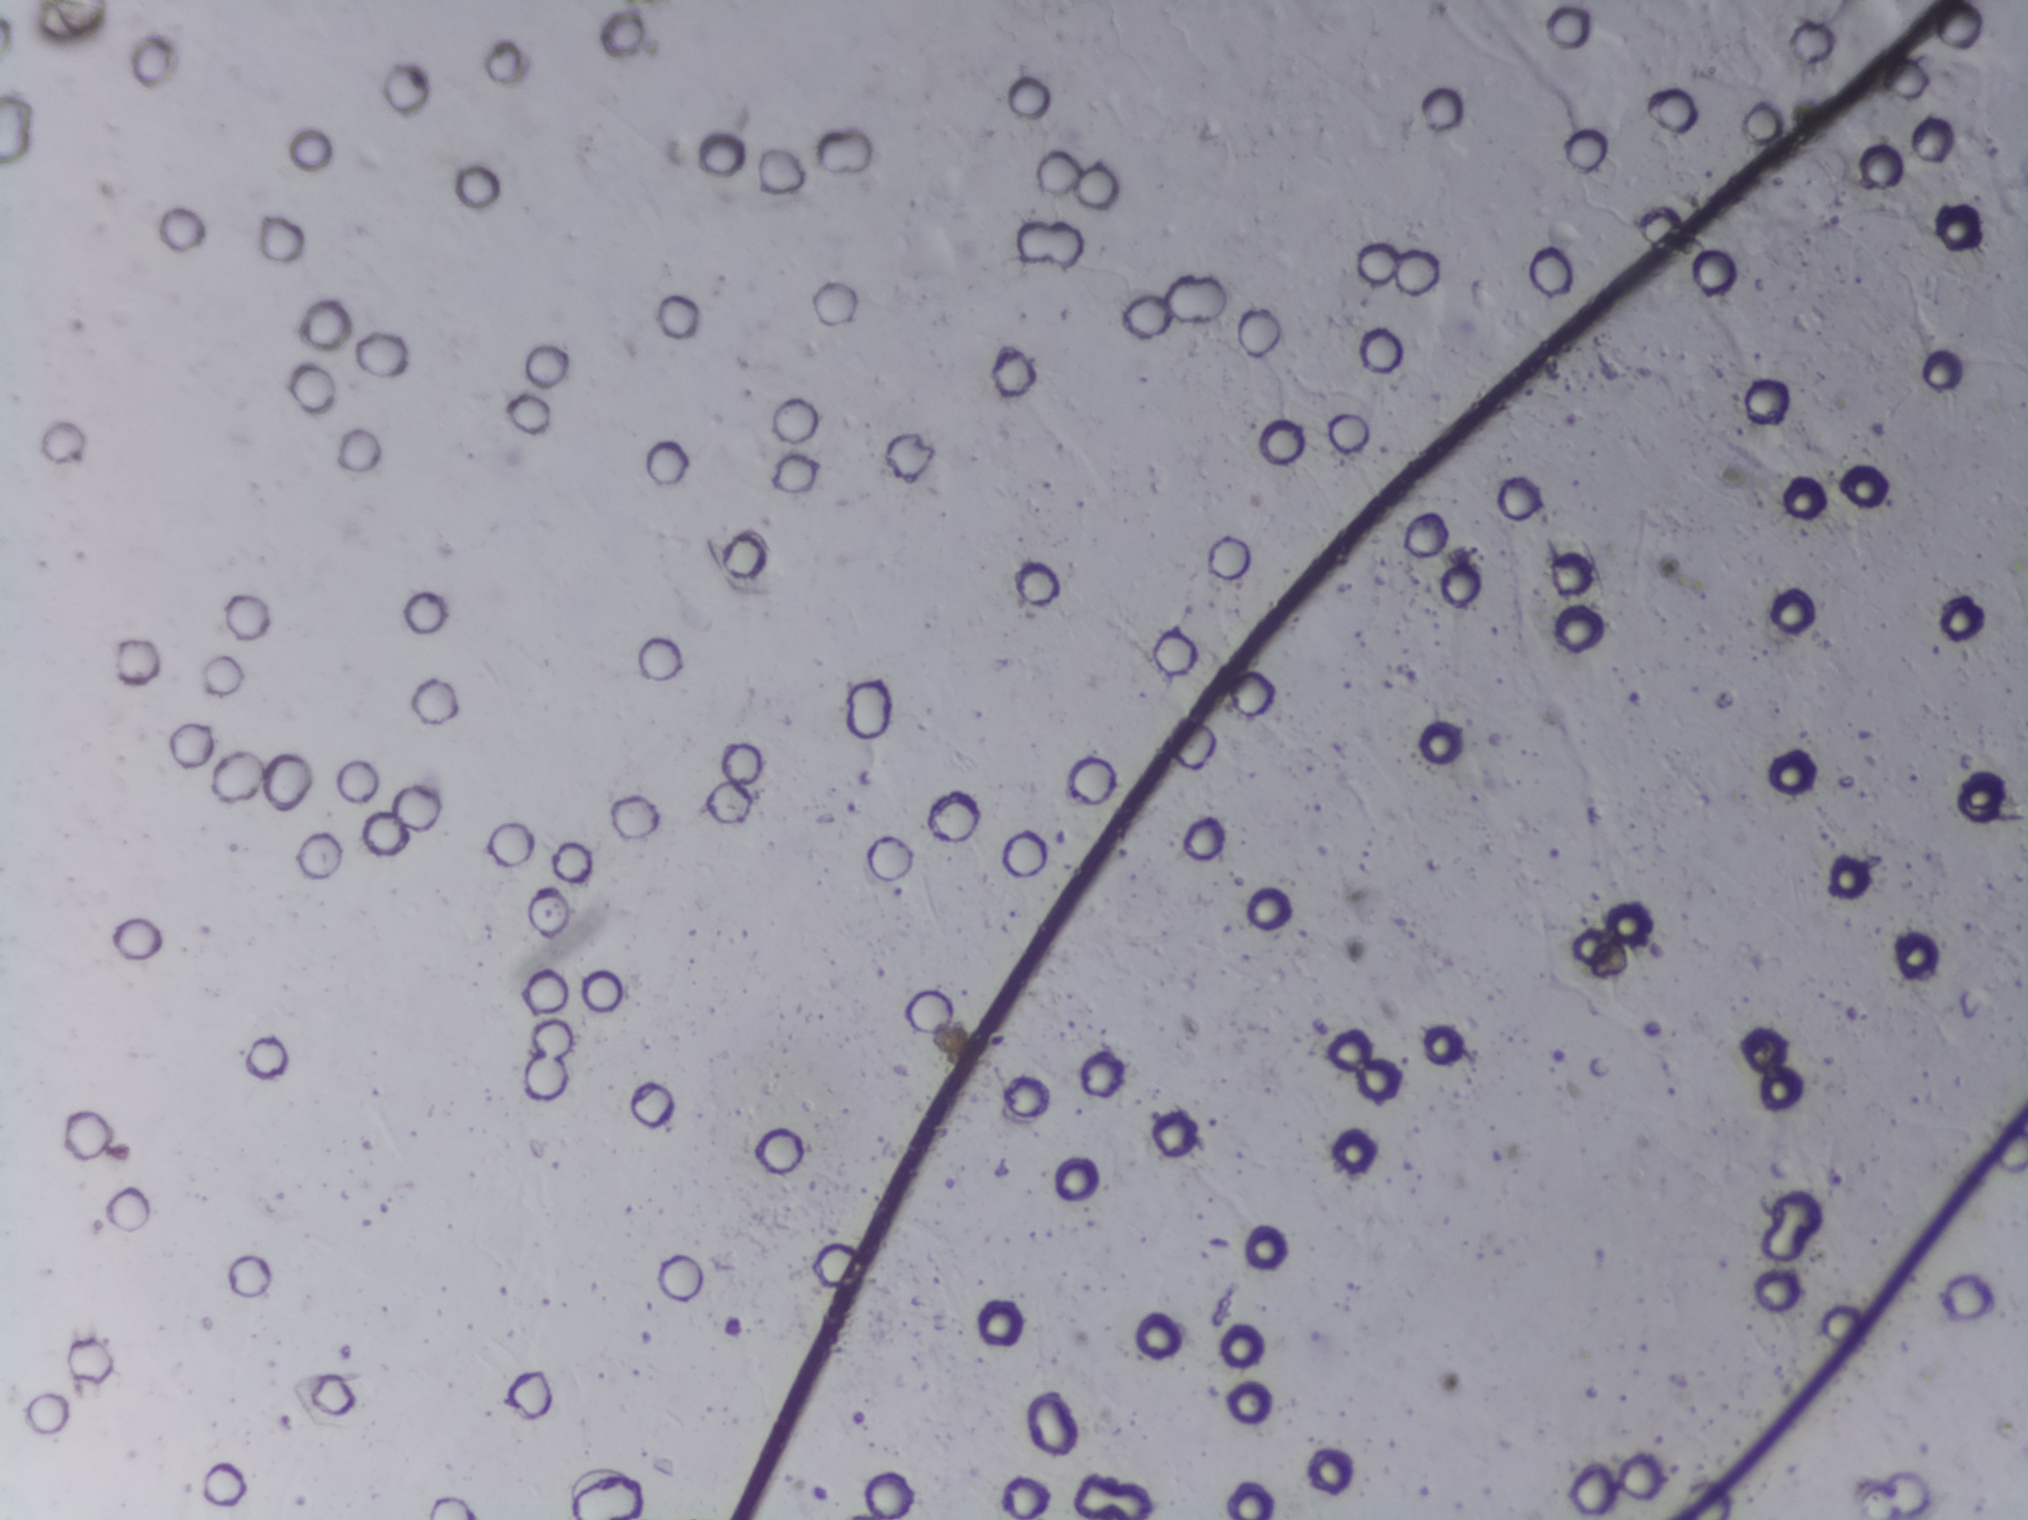
Photomicrograph of a urine filtration membrane, 4× objective.
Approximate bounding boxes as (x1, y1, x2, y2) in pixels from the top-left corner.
The expert annotation outlines no Schistosoma egg in this image.